Urine filtration membrane under a 4× objective, photographed by an automated digital microscope. The image covers about 1.5 × 1.1 mm of the membrane.
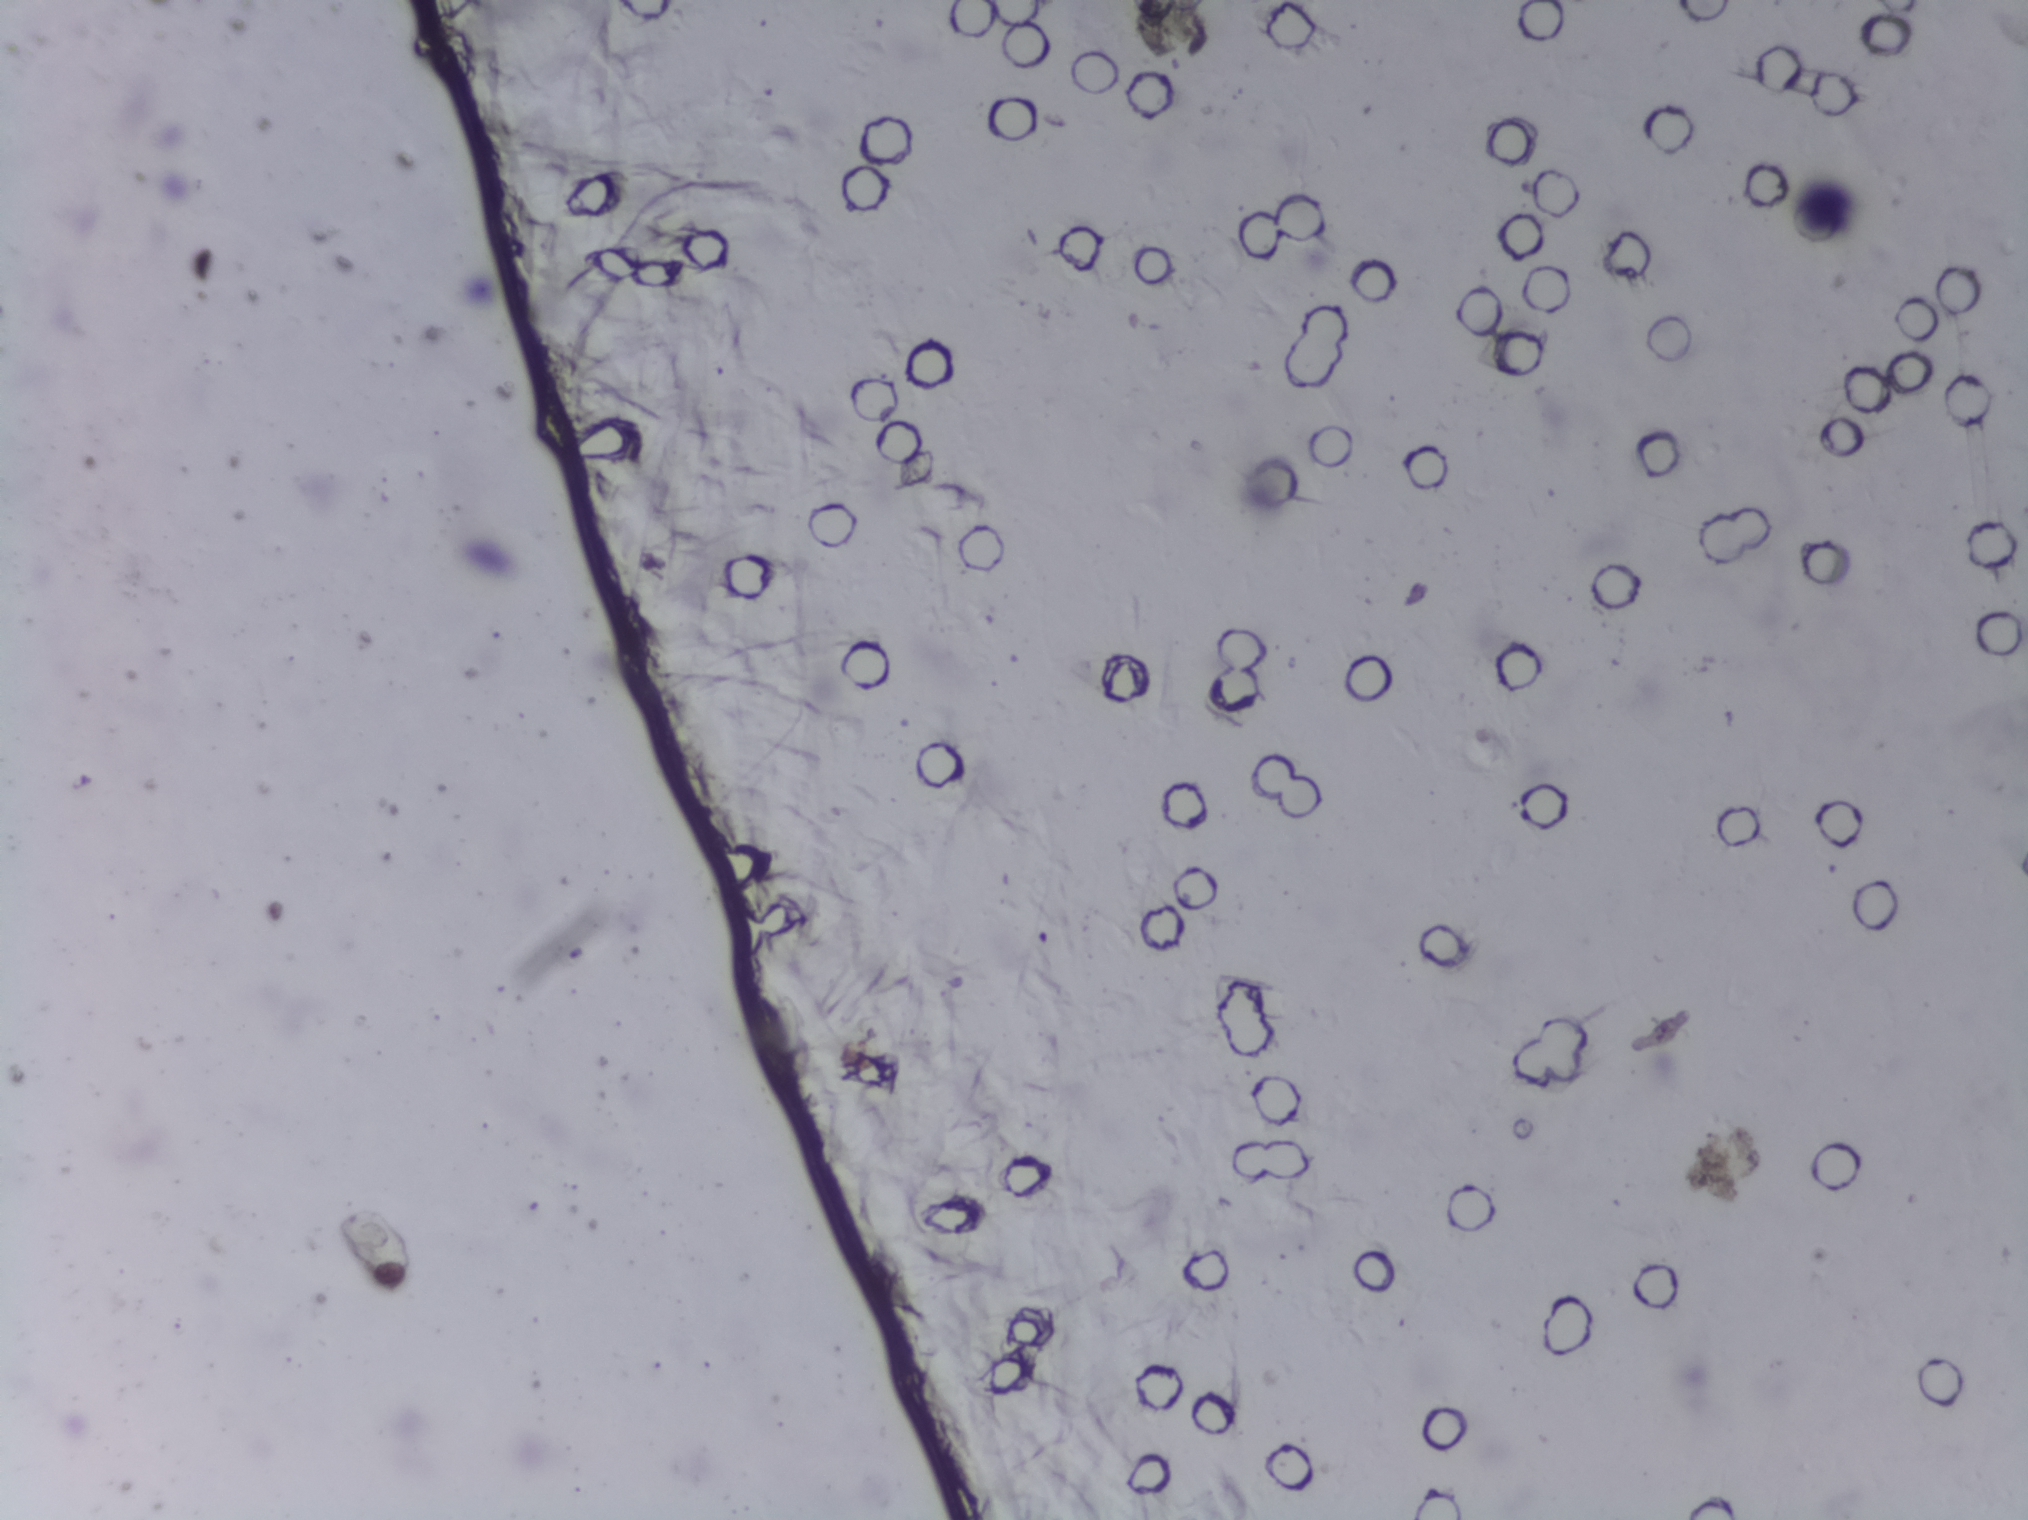
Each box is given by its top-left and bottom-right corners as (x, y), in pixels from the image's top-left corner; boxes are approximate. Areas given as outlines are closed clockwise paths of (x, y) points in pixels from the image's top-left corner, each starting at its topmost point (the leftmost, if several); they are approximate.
The expert annotation marks no Schistosoma egg in this field of view.